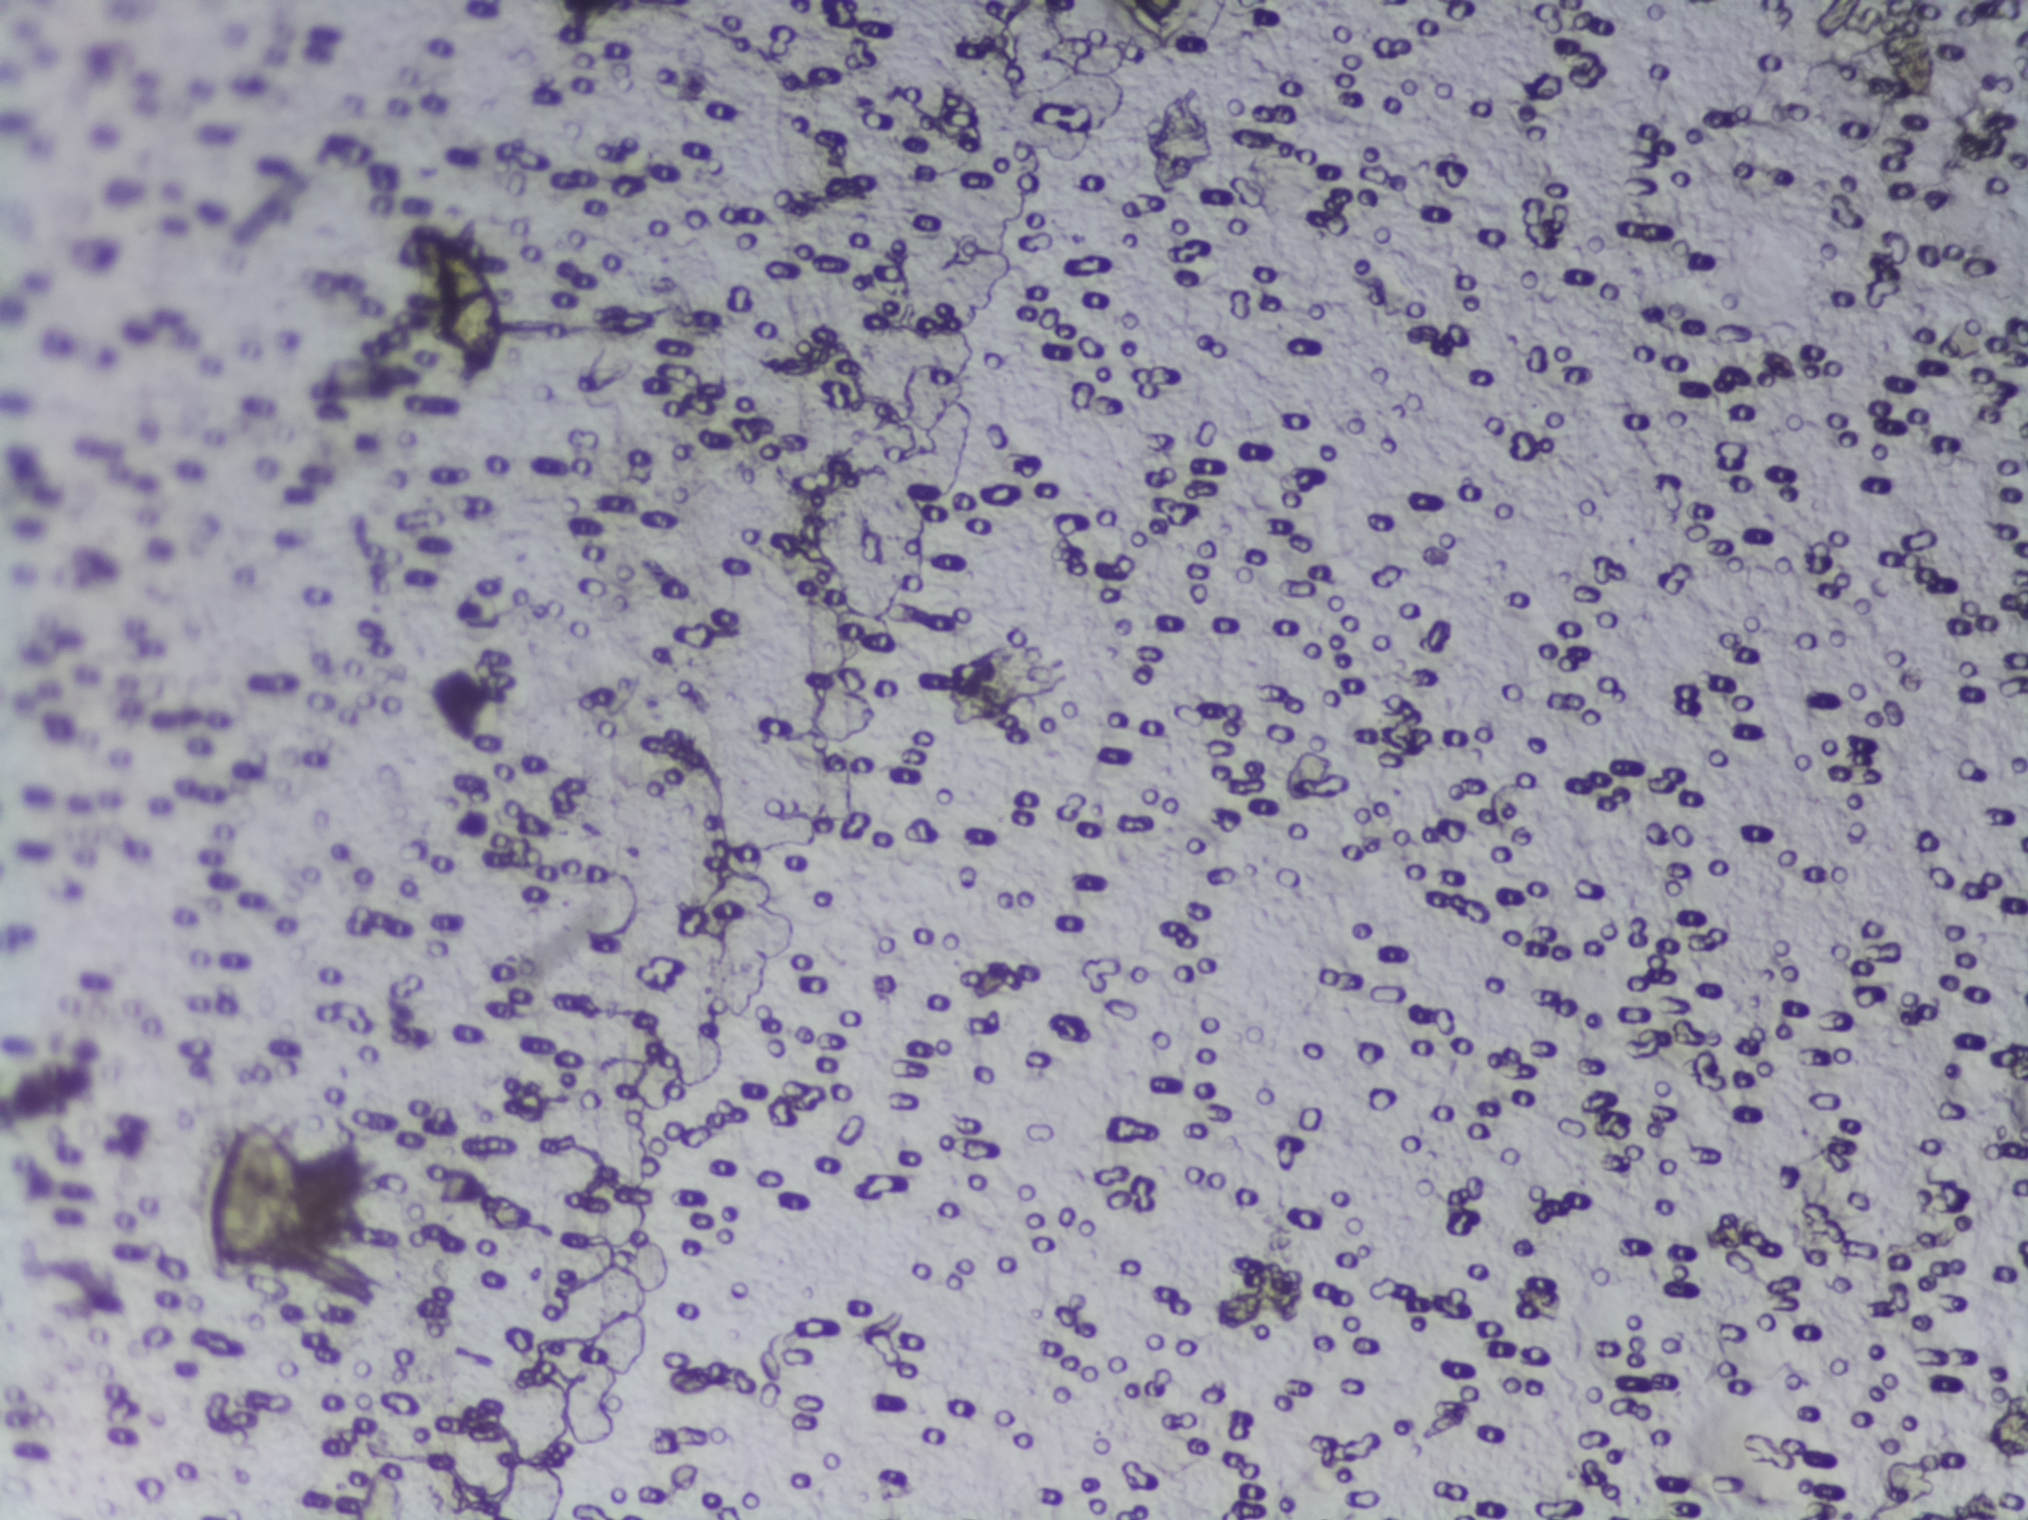
Photograph from an automated digital microscope: urine filter membrane, 4× objective.
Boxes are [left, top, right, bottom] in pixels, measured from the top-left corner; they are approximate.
Areas outlined as Schistosoma eggs, left to right:
1. [208, 1115, 336, 1282]
2. [408, 226, 509, 374]
3. [1112, 0, 1212, 58] (reaching the top edge of the frame)
A single outlined area may contain several eggs.